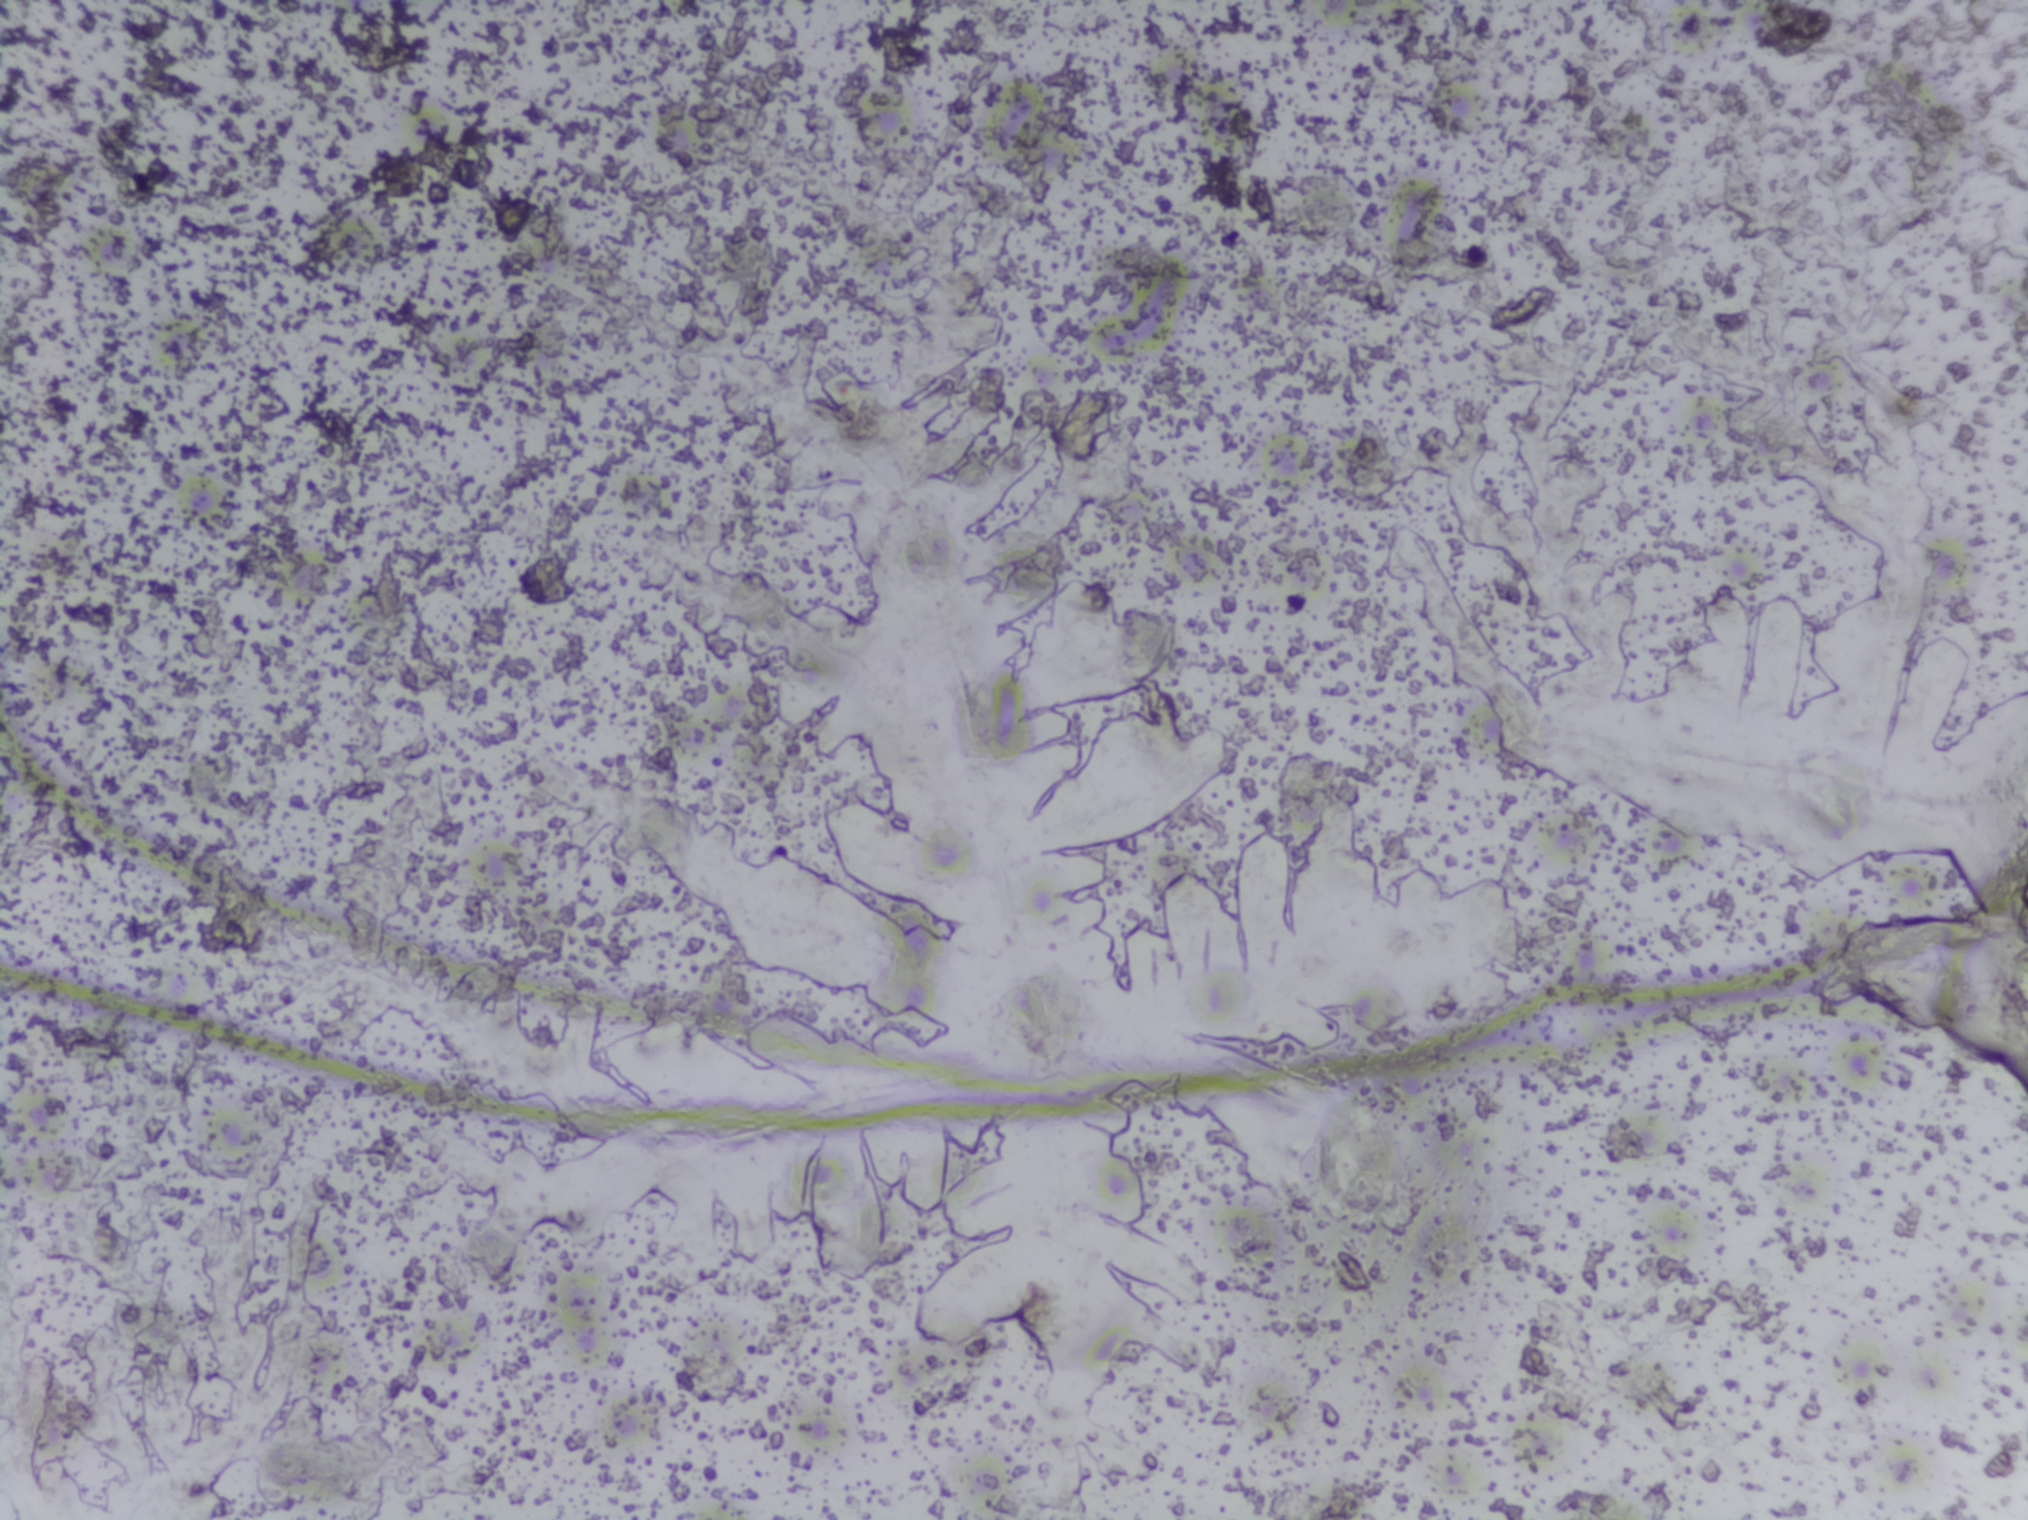
Photograph from an automated digital microscope: urine filter membrane, 4× objective.
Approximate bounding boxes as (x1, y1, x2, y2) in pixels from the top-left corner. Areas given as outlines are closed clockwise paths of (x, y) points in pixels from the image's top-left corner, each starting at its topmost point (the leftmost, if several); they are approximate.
Schistosoma eggs: none outlined.